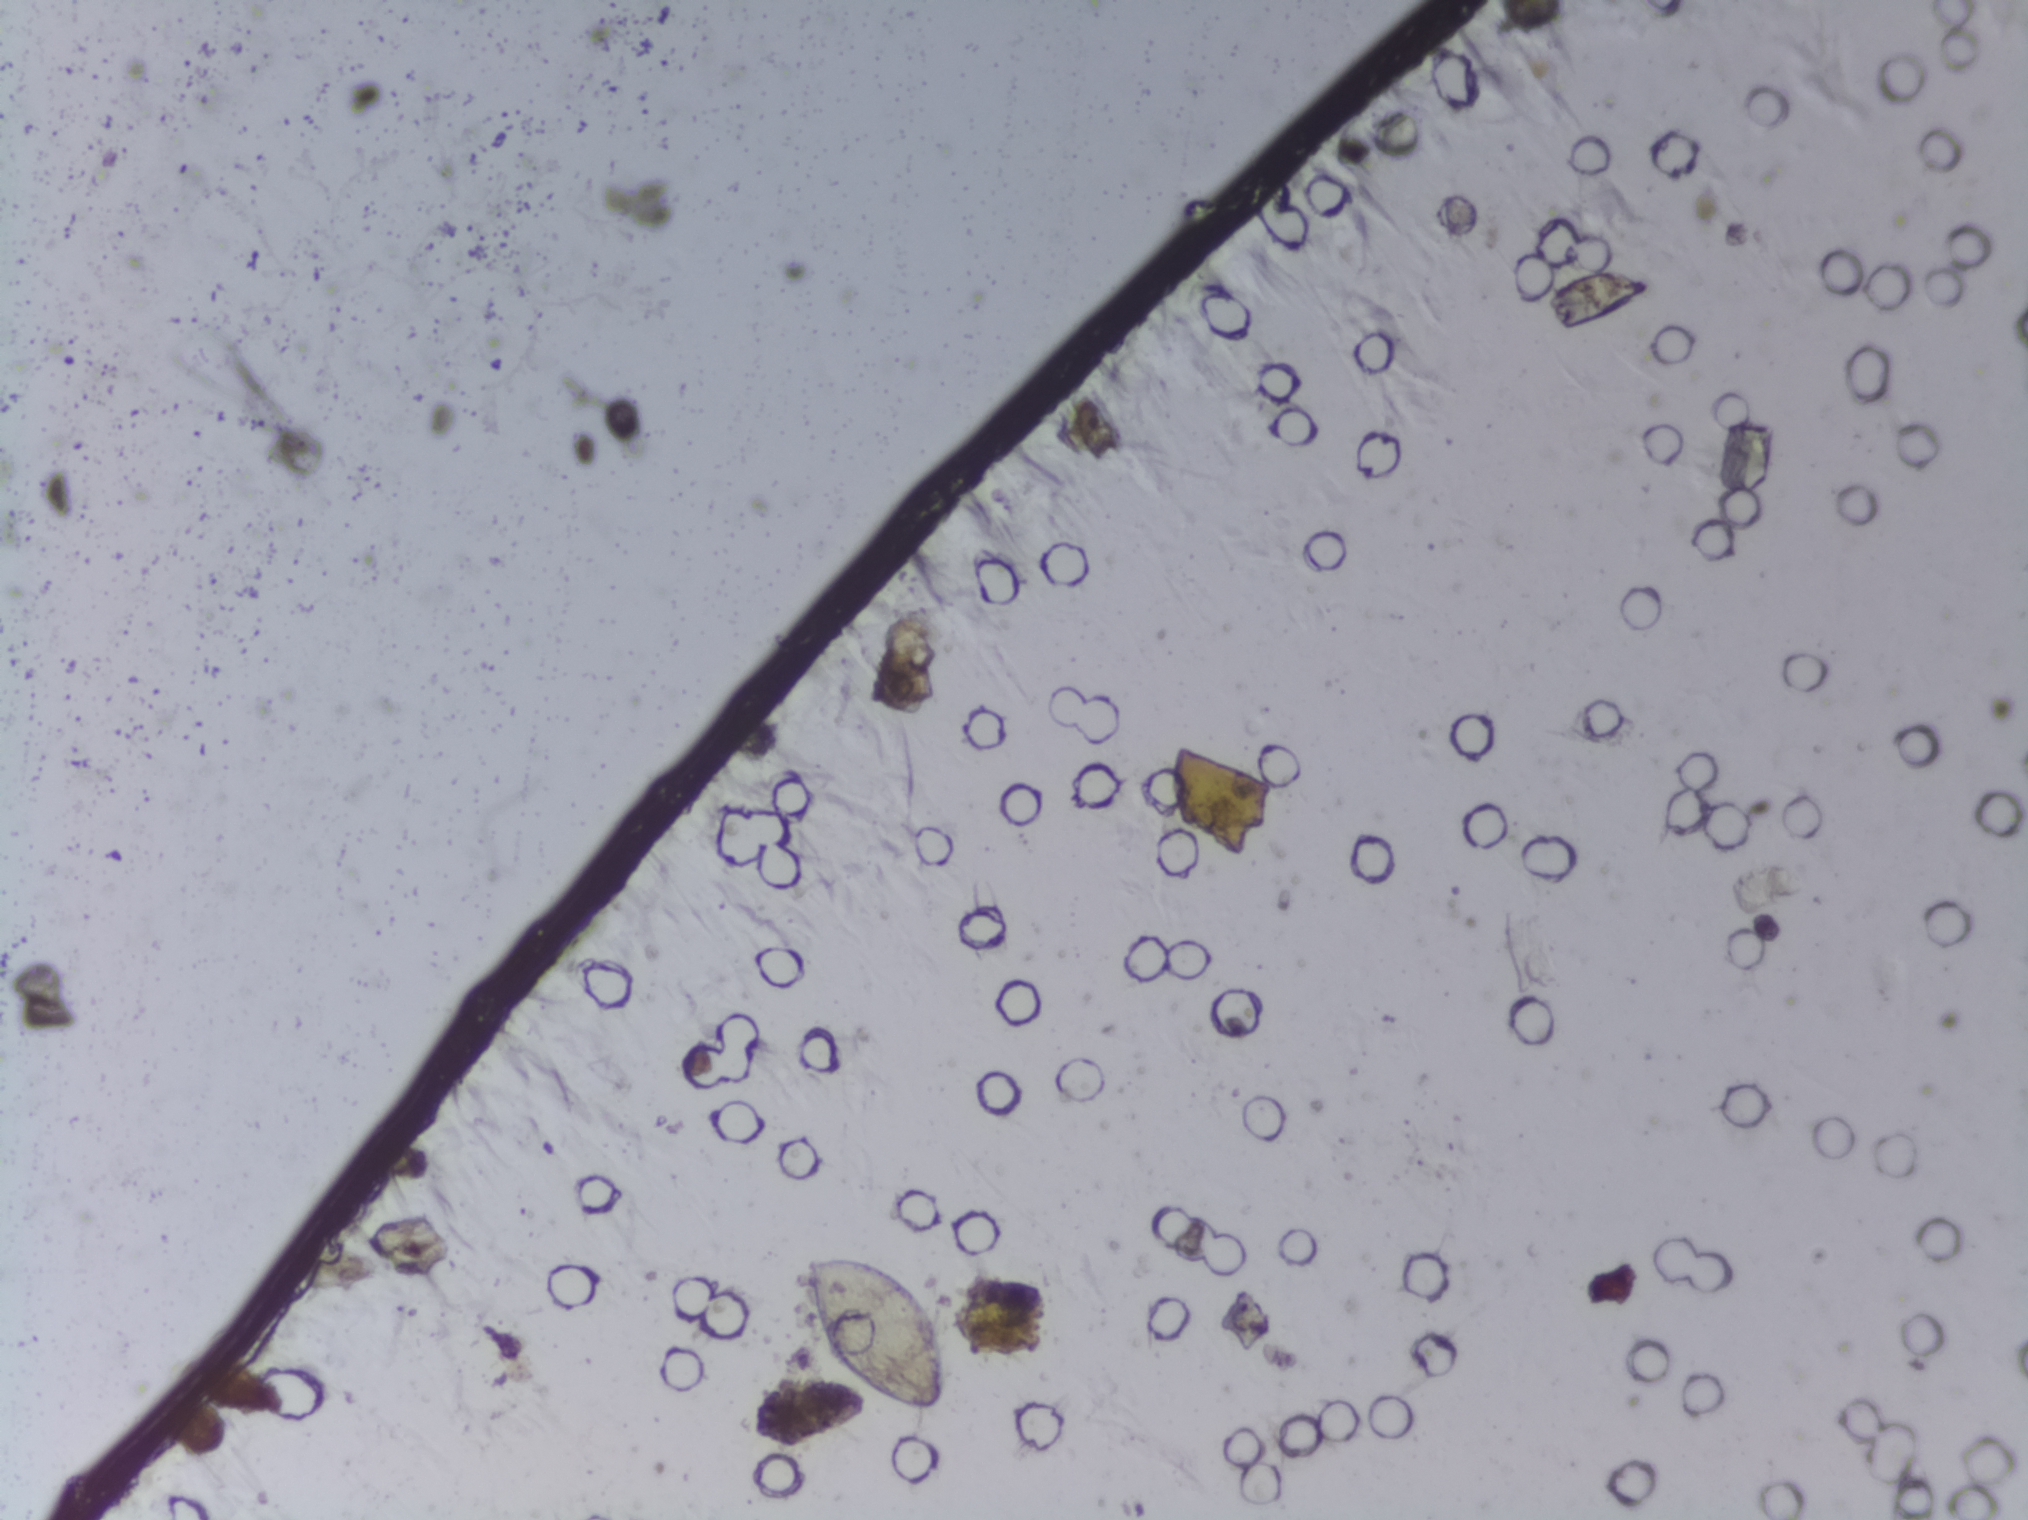
Photomicrograph of a urine filtration membrane, 4× objective.
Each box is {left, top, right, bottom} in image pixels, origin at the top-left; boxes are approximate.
One area of this image is outlined as Schistosoma eggs: {800, 1254, 950, 1418}. A single outlined area may contain several eggs.